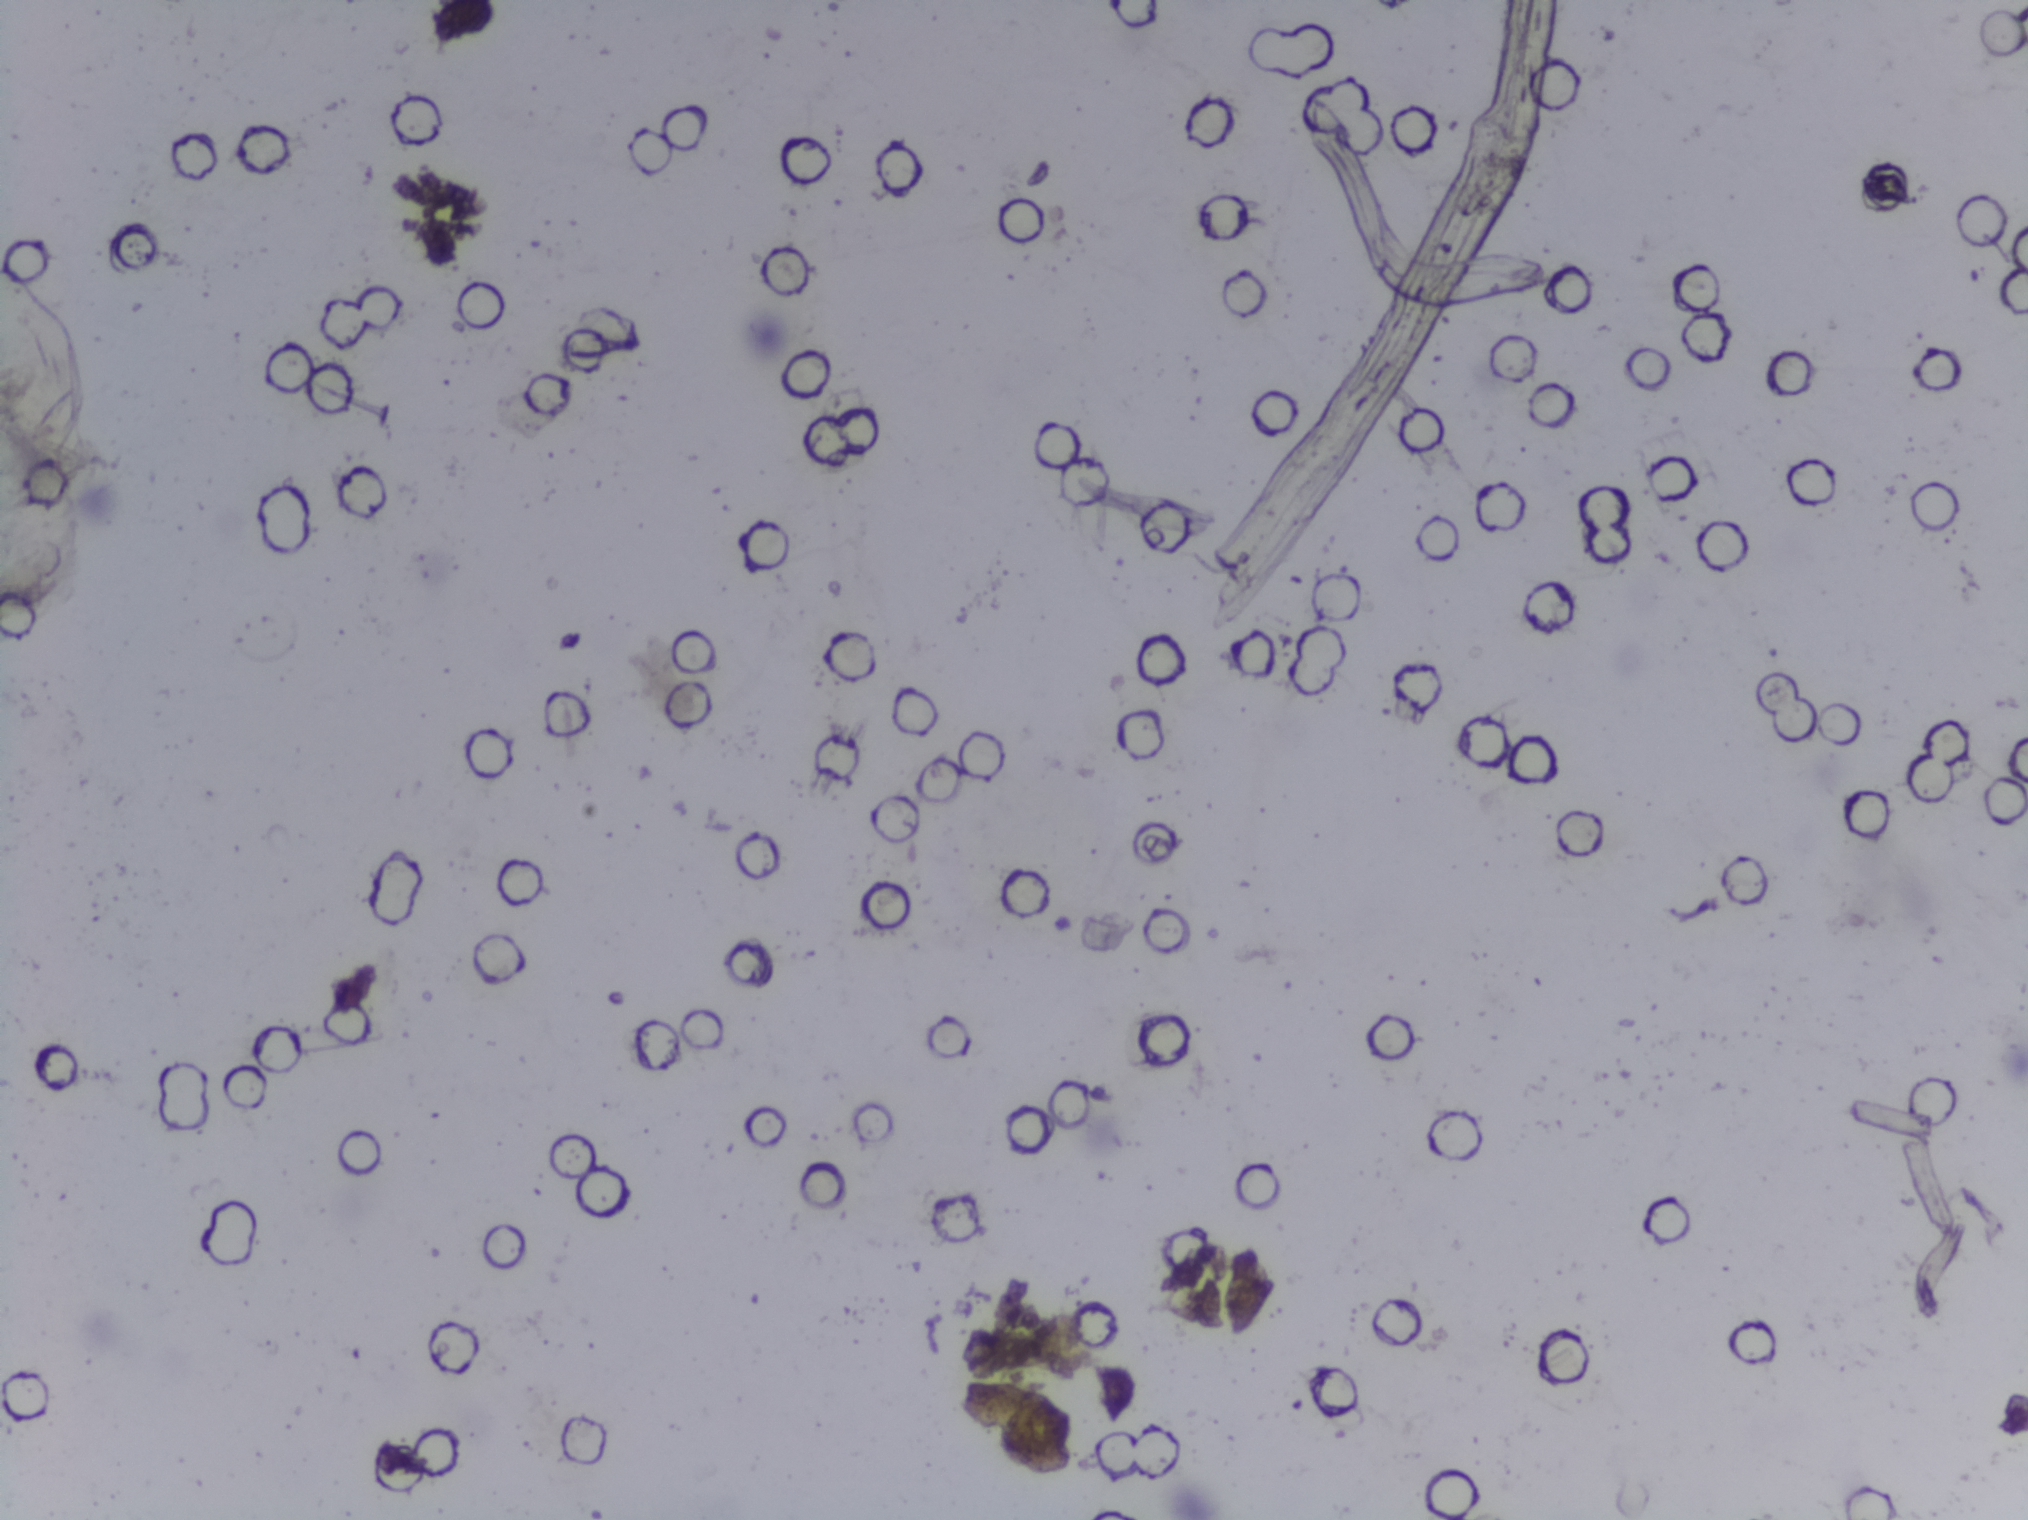
One field of view of a urine filter membrane, 4× objective, 2028 × 1520 pixels. The field of view is about 1.5 mm × 1.1 mm.
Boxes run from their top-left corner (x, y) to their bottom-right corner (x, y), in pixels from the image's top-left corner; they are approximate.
Findings: one area outlined as Schistosoma eggs. Location: (0, 260) to (90, 468) (reaching the left edge of the frame). A single outlined area may contain several eggs.